One field of view of a urine filter membrane, 4× objective, 2028 × 1520 pixels.
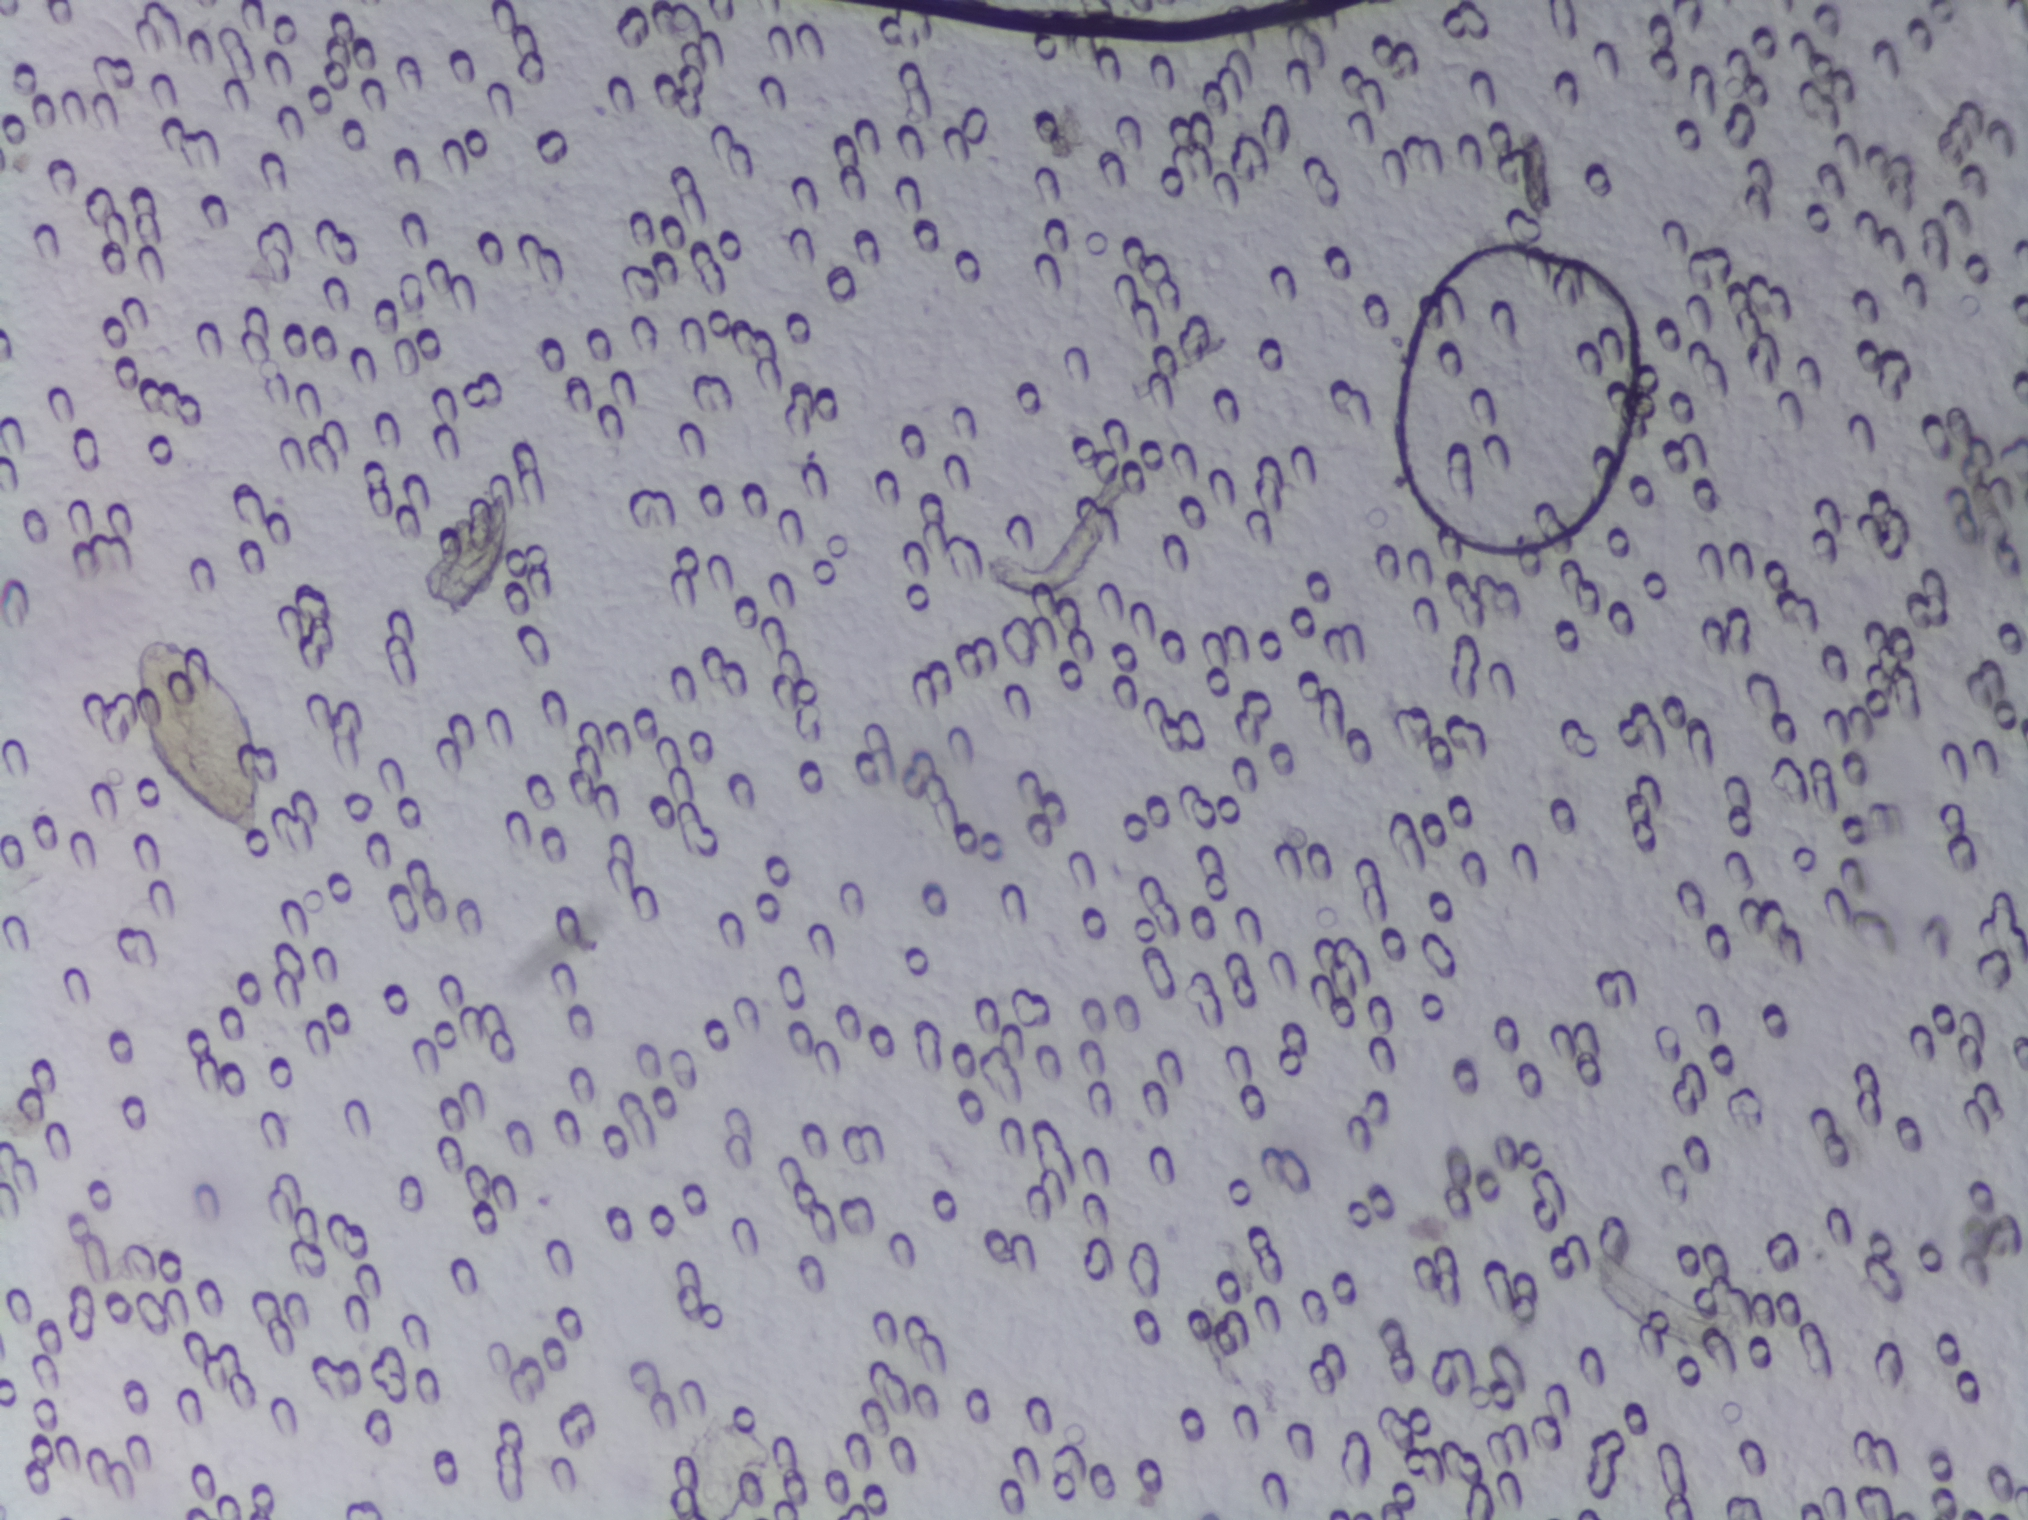
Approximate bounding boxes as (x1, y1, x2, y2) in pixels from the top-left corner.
Schistosoma eggs are outlined in one area of this image: (116, 628, 277, 842). The marked pixels themselves, not the box around them, cover about 0.7% of the image. A single outlined area may contain several eggs. Any one outlined egg may, rarely, be S. mansoni rather than S. haematobium.